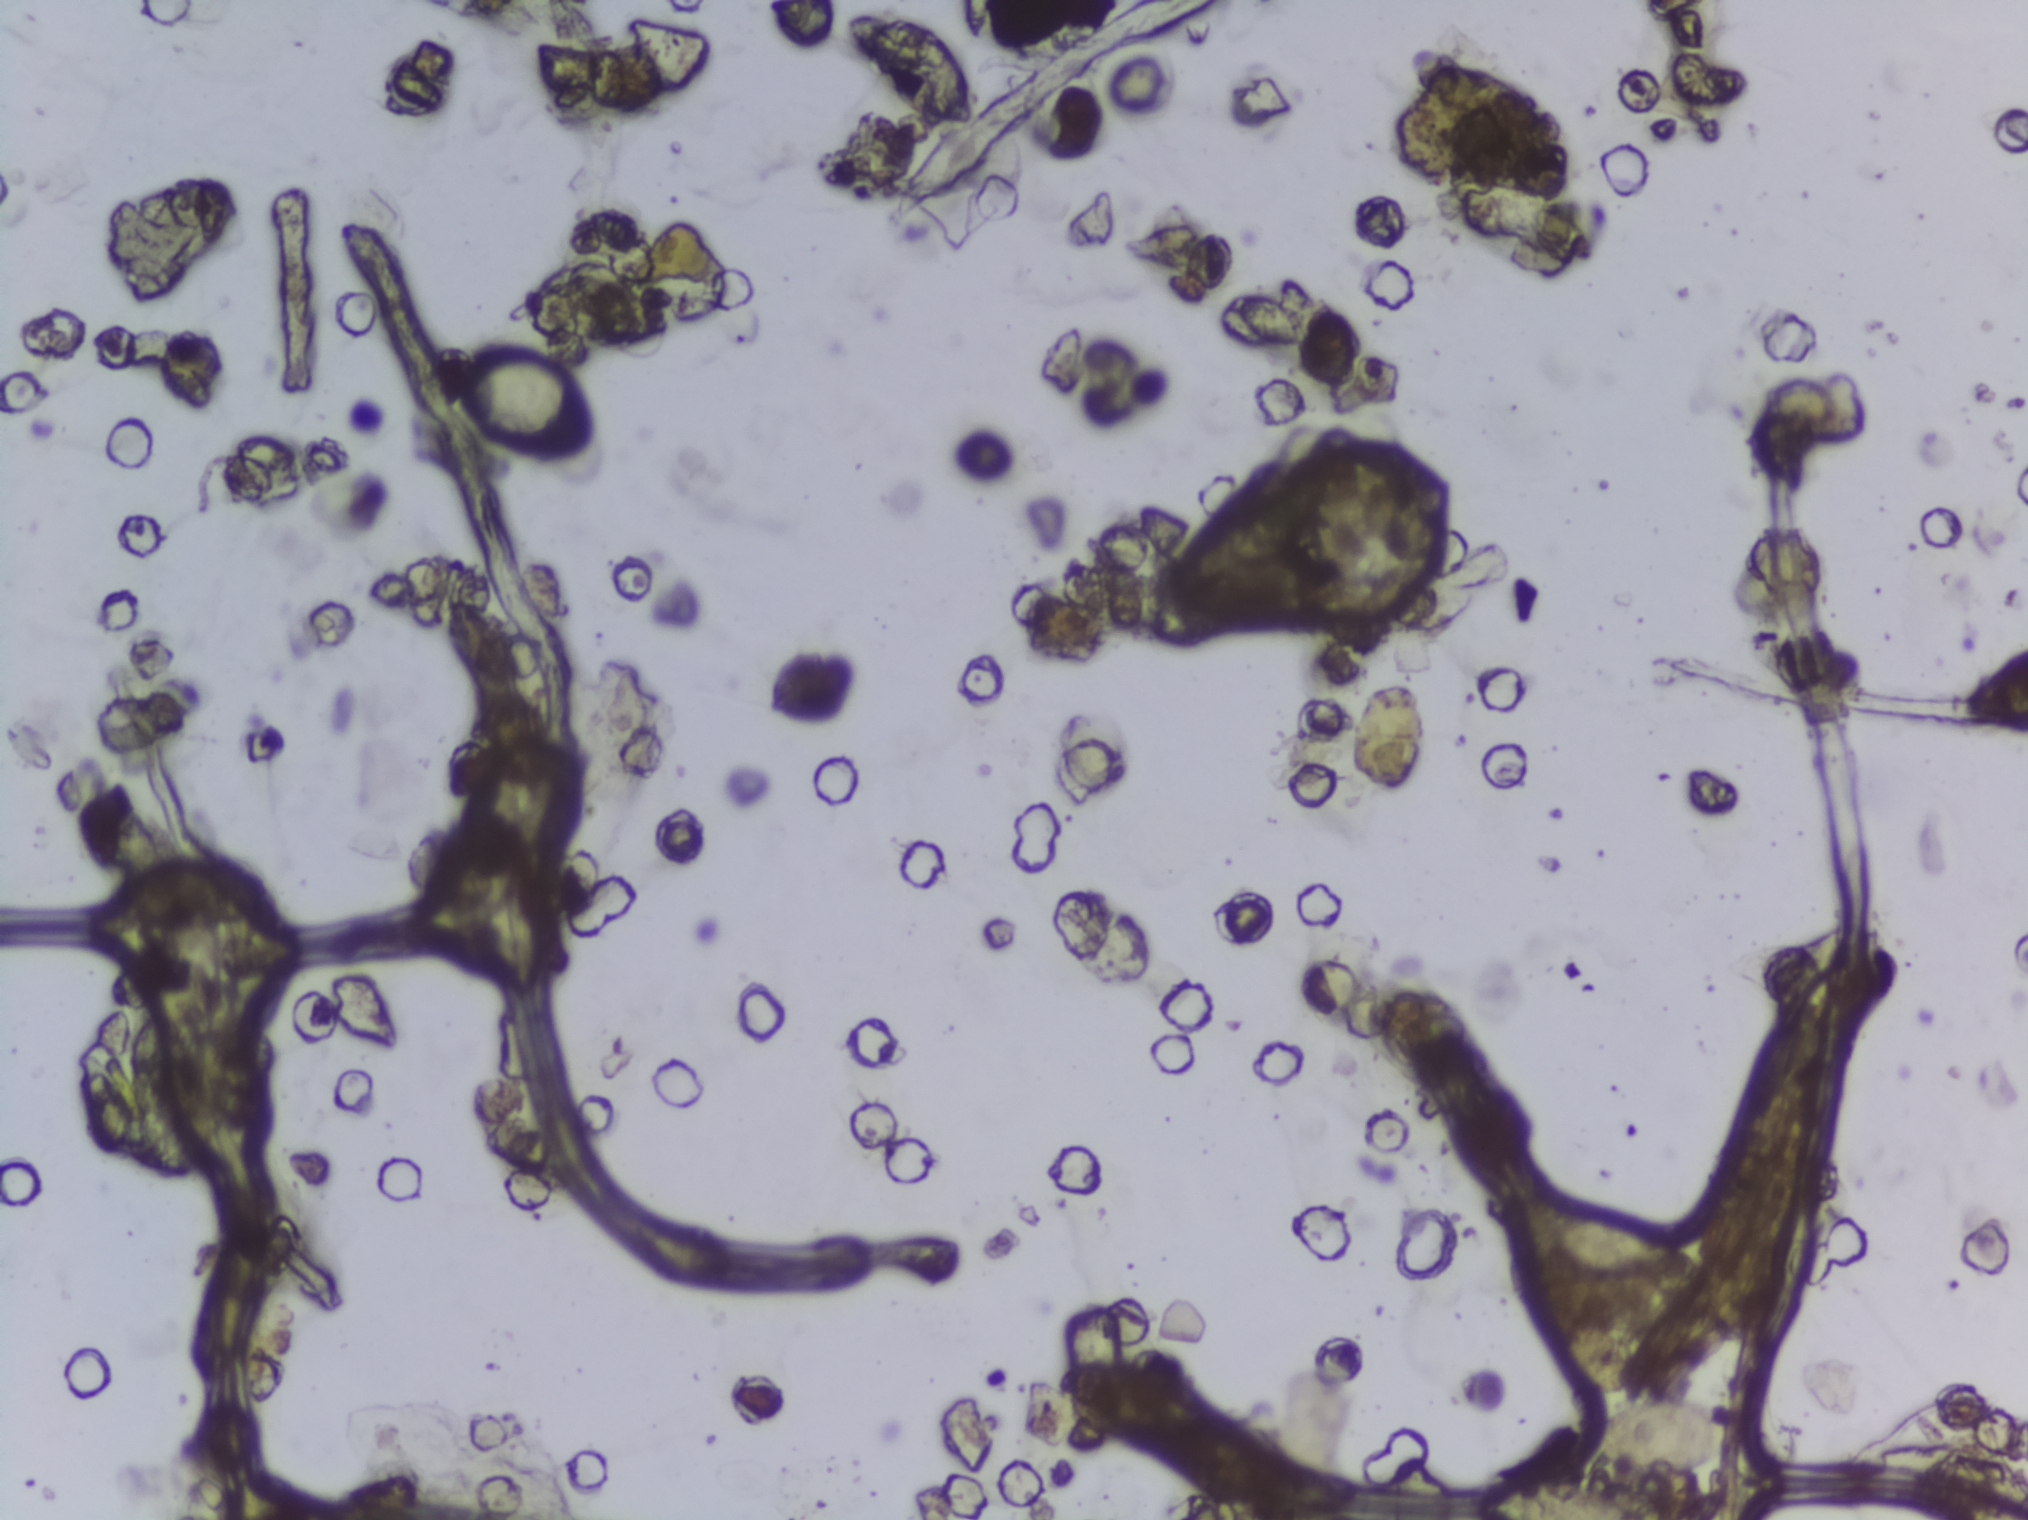
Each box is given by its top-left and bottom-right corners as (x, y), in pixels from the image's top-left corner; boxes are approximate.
Outlined Schistosoma egg areas:
1. top-left (449, 339), bottom-right (599, 463)
Eggs that touch can end up inside the same outlined area. A marked egg may occasionally be S. mansoni rather than S. haematobium.
Photograph from an automated digital microscope: urine filter membrane, 4× objective. The field of view is about 1.5 mm × 1.1 mm.